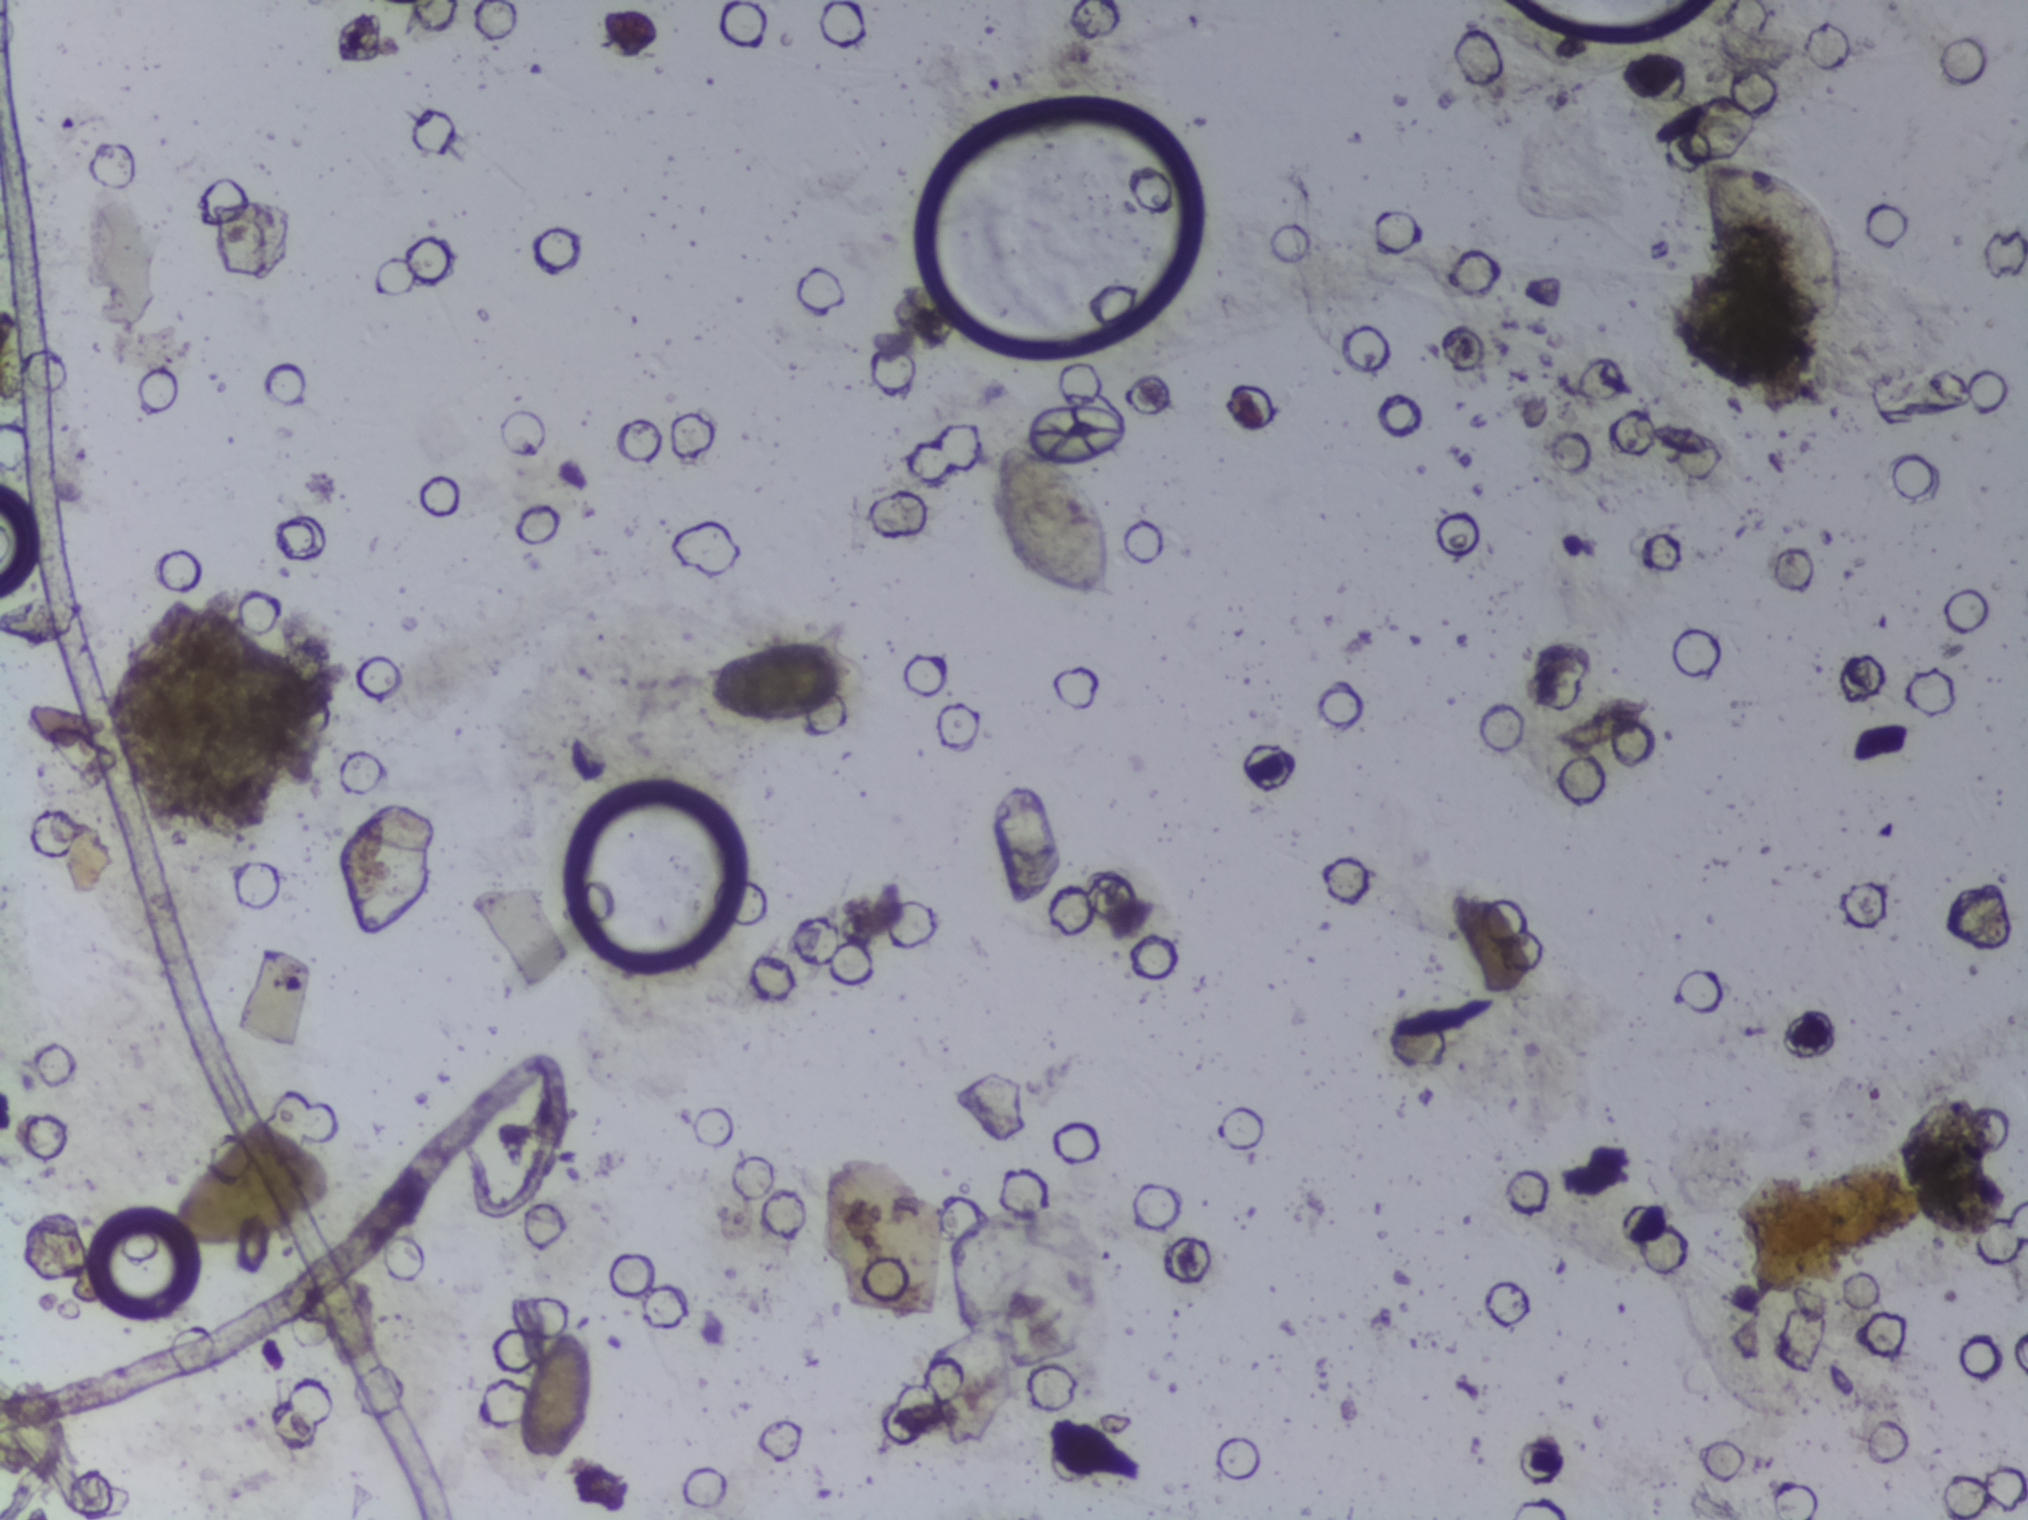
Photomicrograph of a urine filtration membrane, 4× objective.
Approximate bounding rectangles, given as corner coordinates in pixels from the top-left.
Three areas of this image are outlined as Schistosoma eggs, from left to right: (x1=515, y1=1318, x2=598, y2=1488); (x1=989, y1=442, x2=1118, y2=601); (x1=1703, y1=157, x2=1852, y2=327). About 1.4% of the image's pixels are marked (the marked pixels themselves, not the boxes around them). Eggs that touch can end up inside the same outlined area.